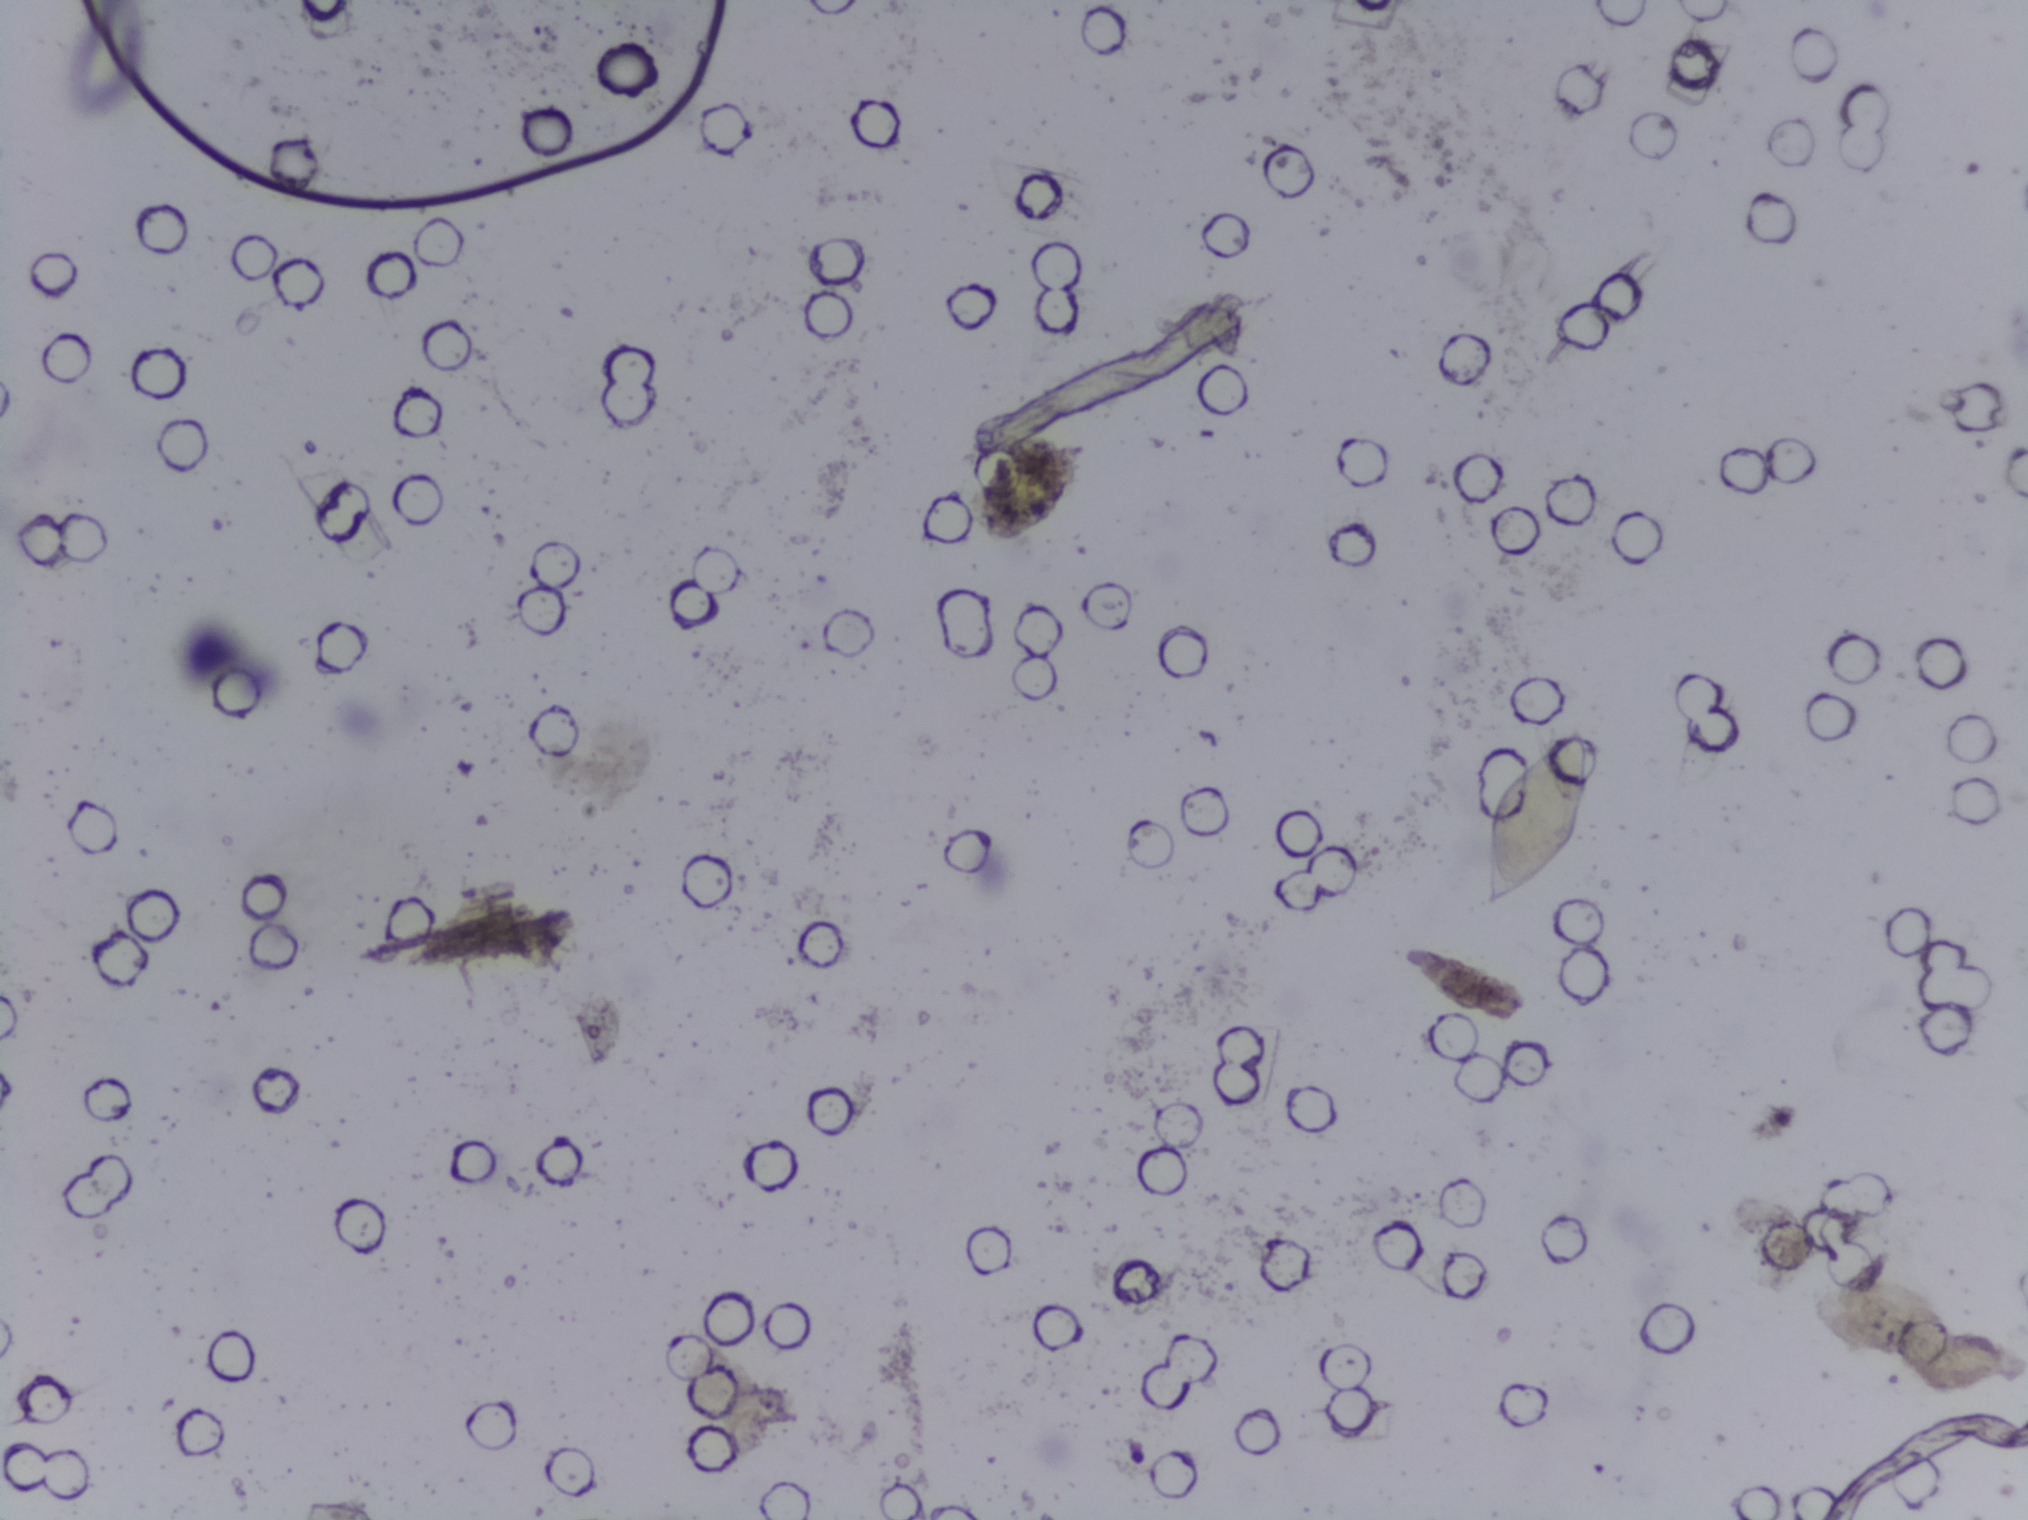
Urine filter membrane photographed through a 4× microscope objective.
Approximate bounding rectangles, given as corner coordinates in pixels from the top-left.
Schistosoma eggs, outlined areas: (x1=1483, y1=730, x2=1599, y2=918). A single outlined area may contain several eggs.